Photograph from an automated digital microscope: urine filter membrane, 4× objective. The field of view is about 1.5 mm × 1.1 mm.
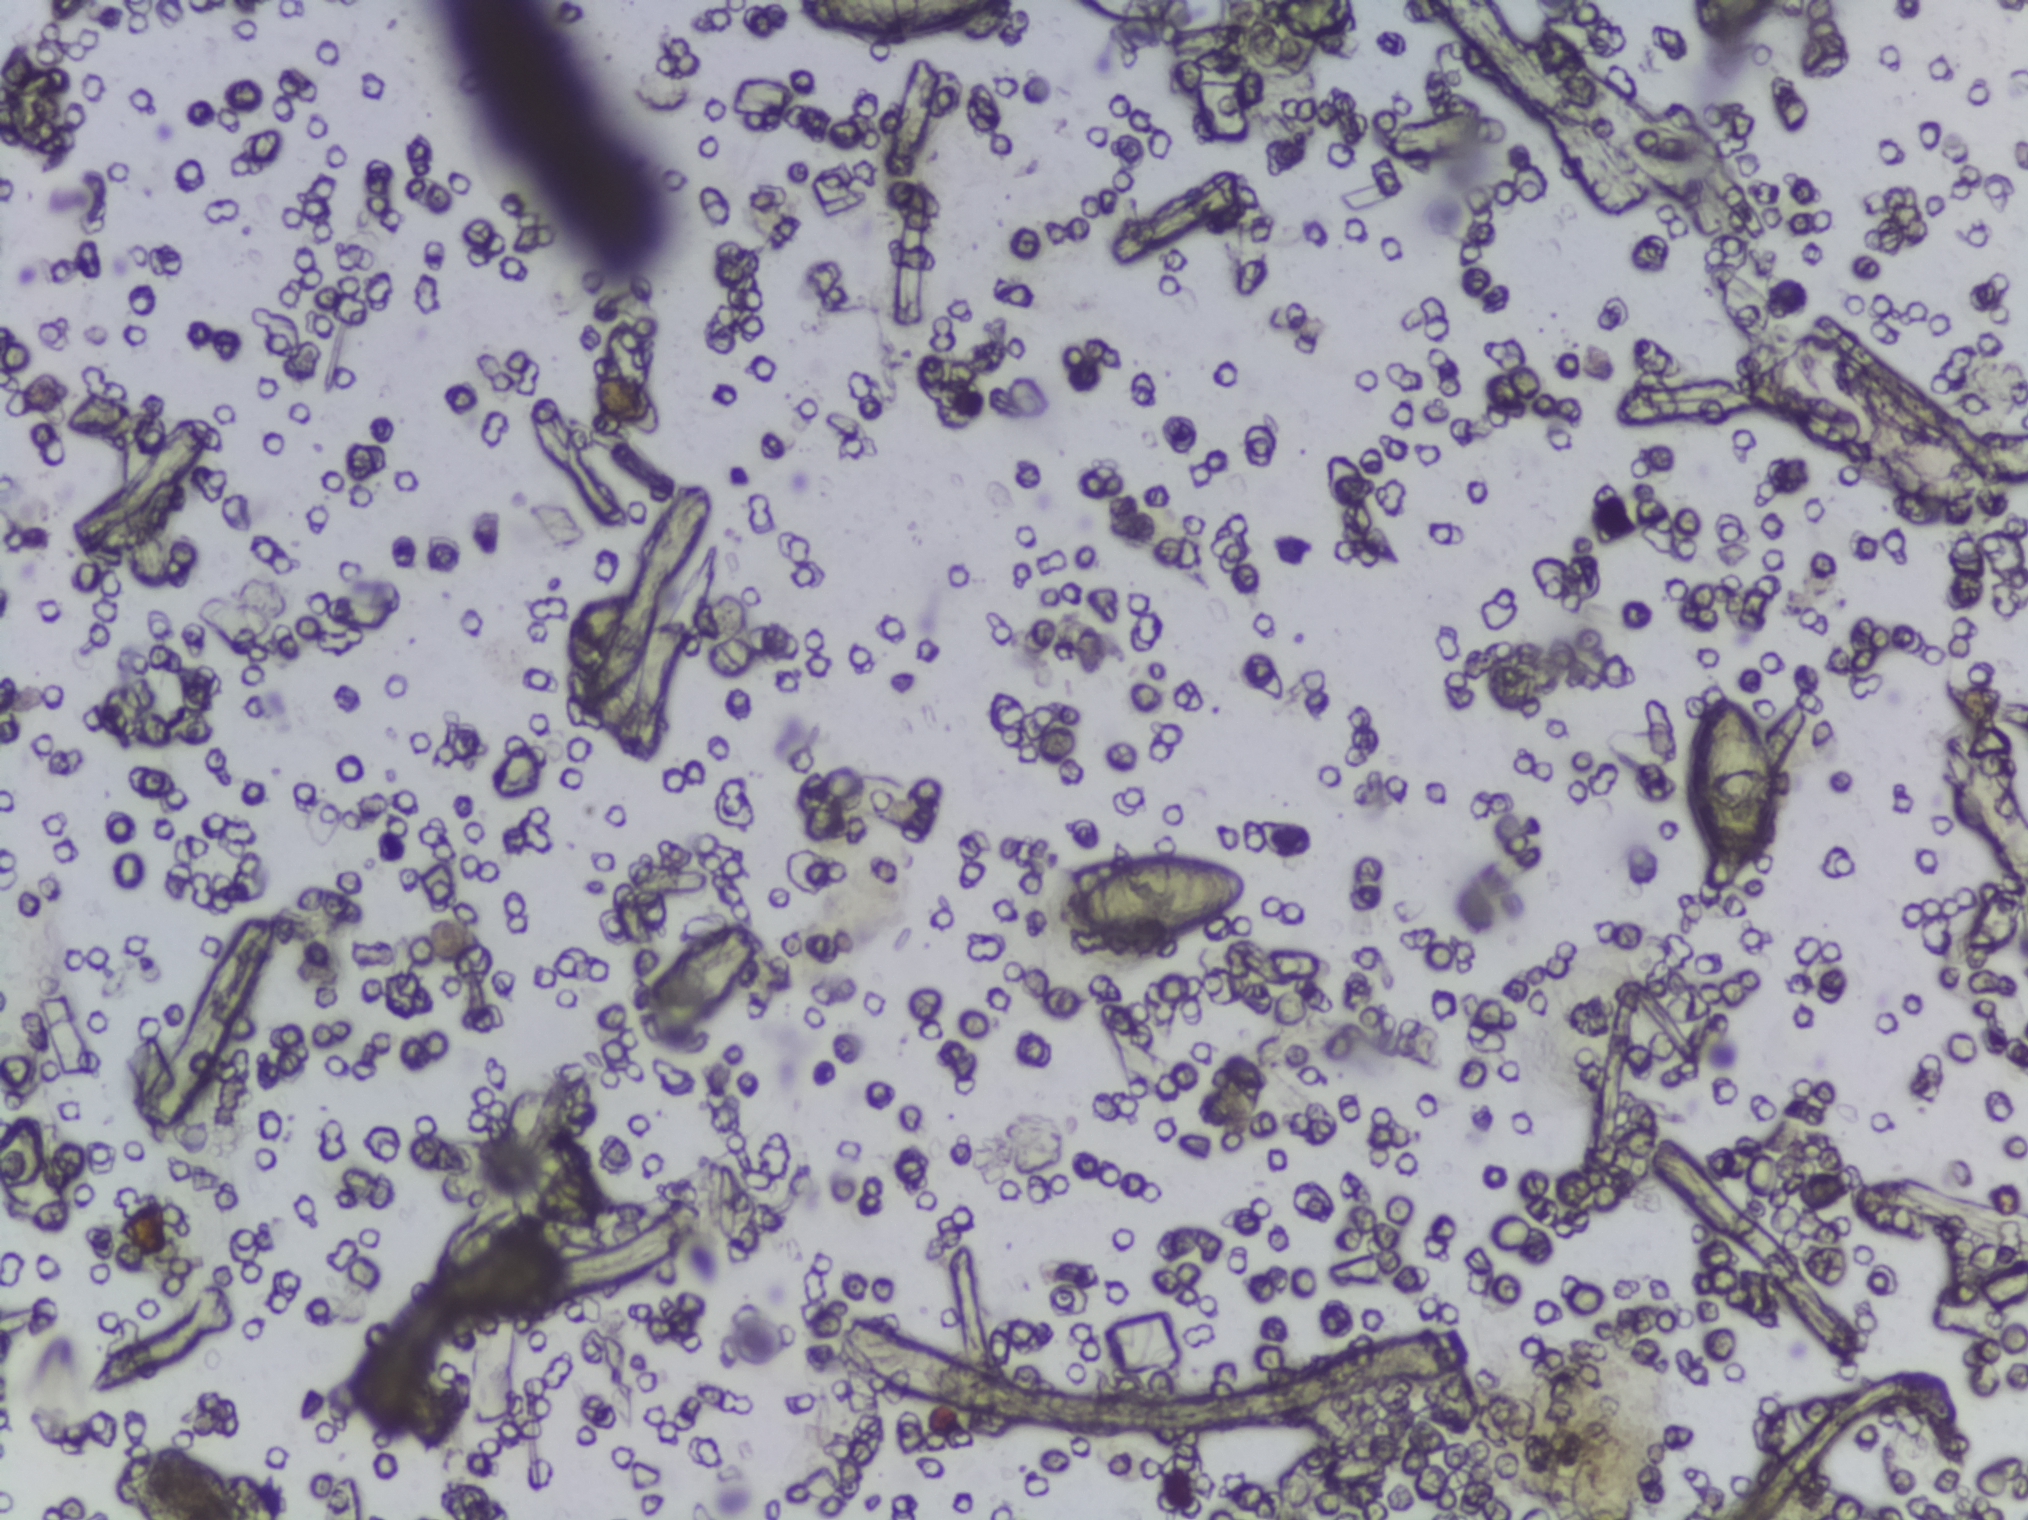
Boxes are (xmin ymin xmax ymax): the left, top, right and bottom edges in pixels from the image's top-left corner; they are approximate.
Findings: three areas outlined as Schistosoma eggs. Locations, left to right: (xmin=790 ymin=0 xmax=999 ymax=45) (reaching the top edge of the frame); (xmin=1058 ymin=852 xmax=1249 ymax=955); (xmin=1686 ymin=697 xmax=1775 ymax=892). A single outlined area may contain several eggs.